Urine filtration membrane under a 4× objective, photographed by an automated digital microscope. The image covers about 1.5 × 1.1 mm of the membrane.
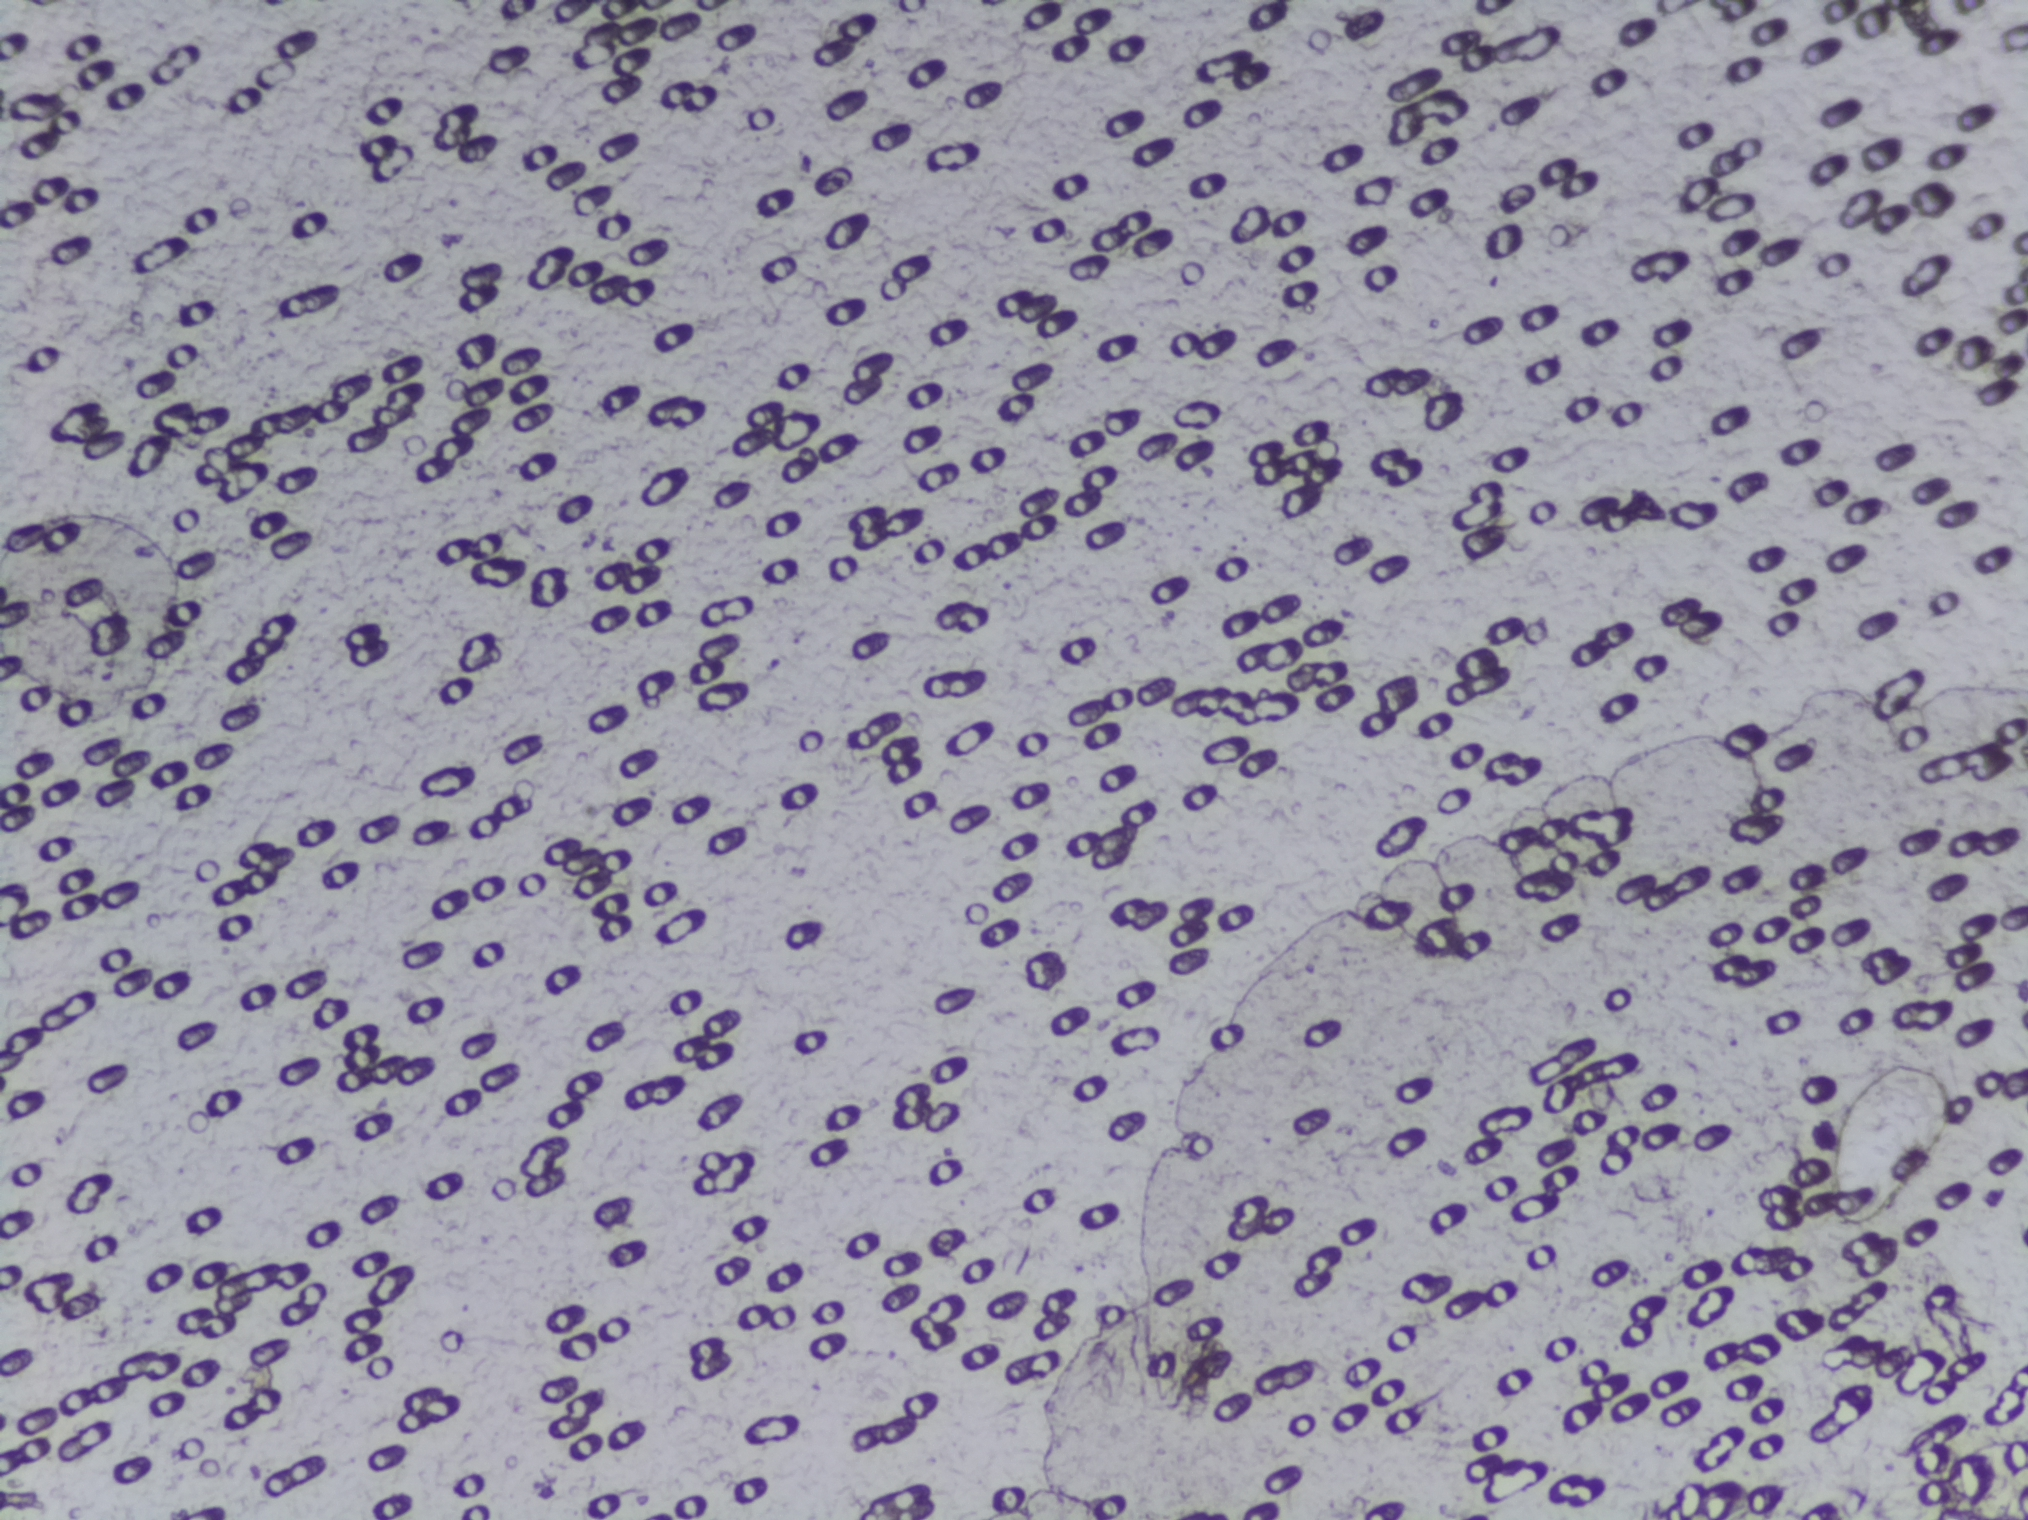
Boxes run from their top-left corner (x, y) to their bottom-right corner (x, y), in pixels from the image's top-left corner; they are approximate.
The expert annotation marks no Schistosoma egg in this field of view.